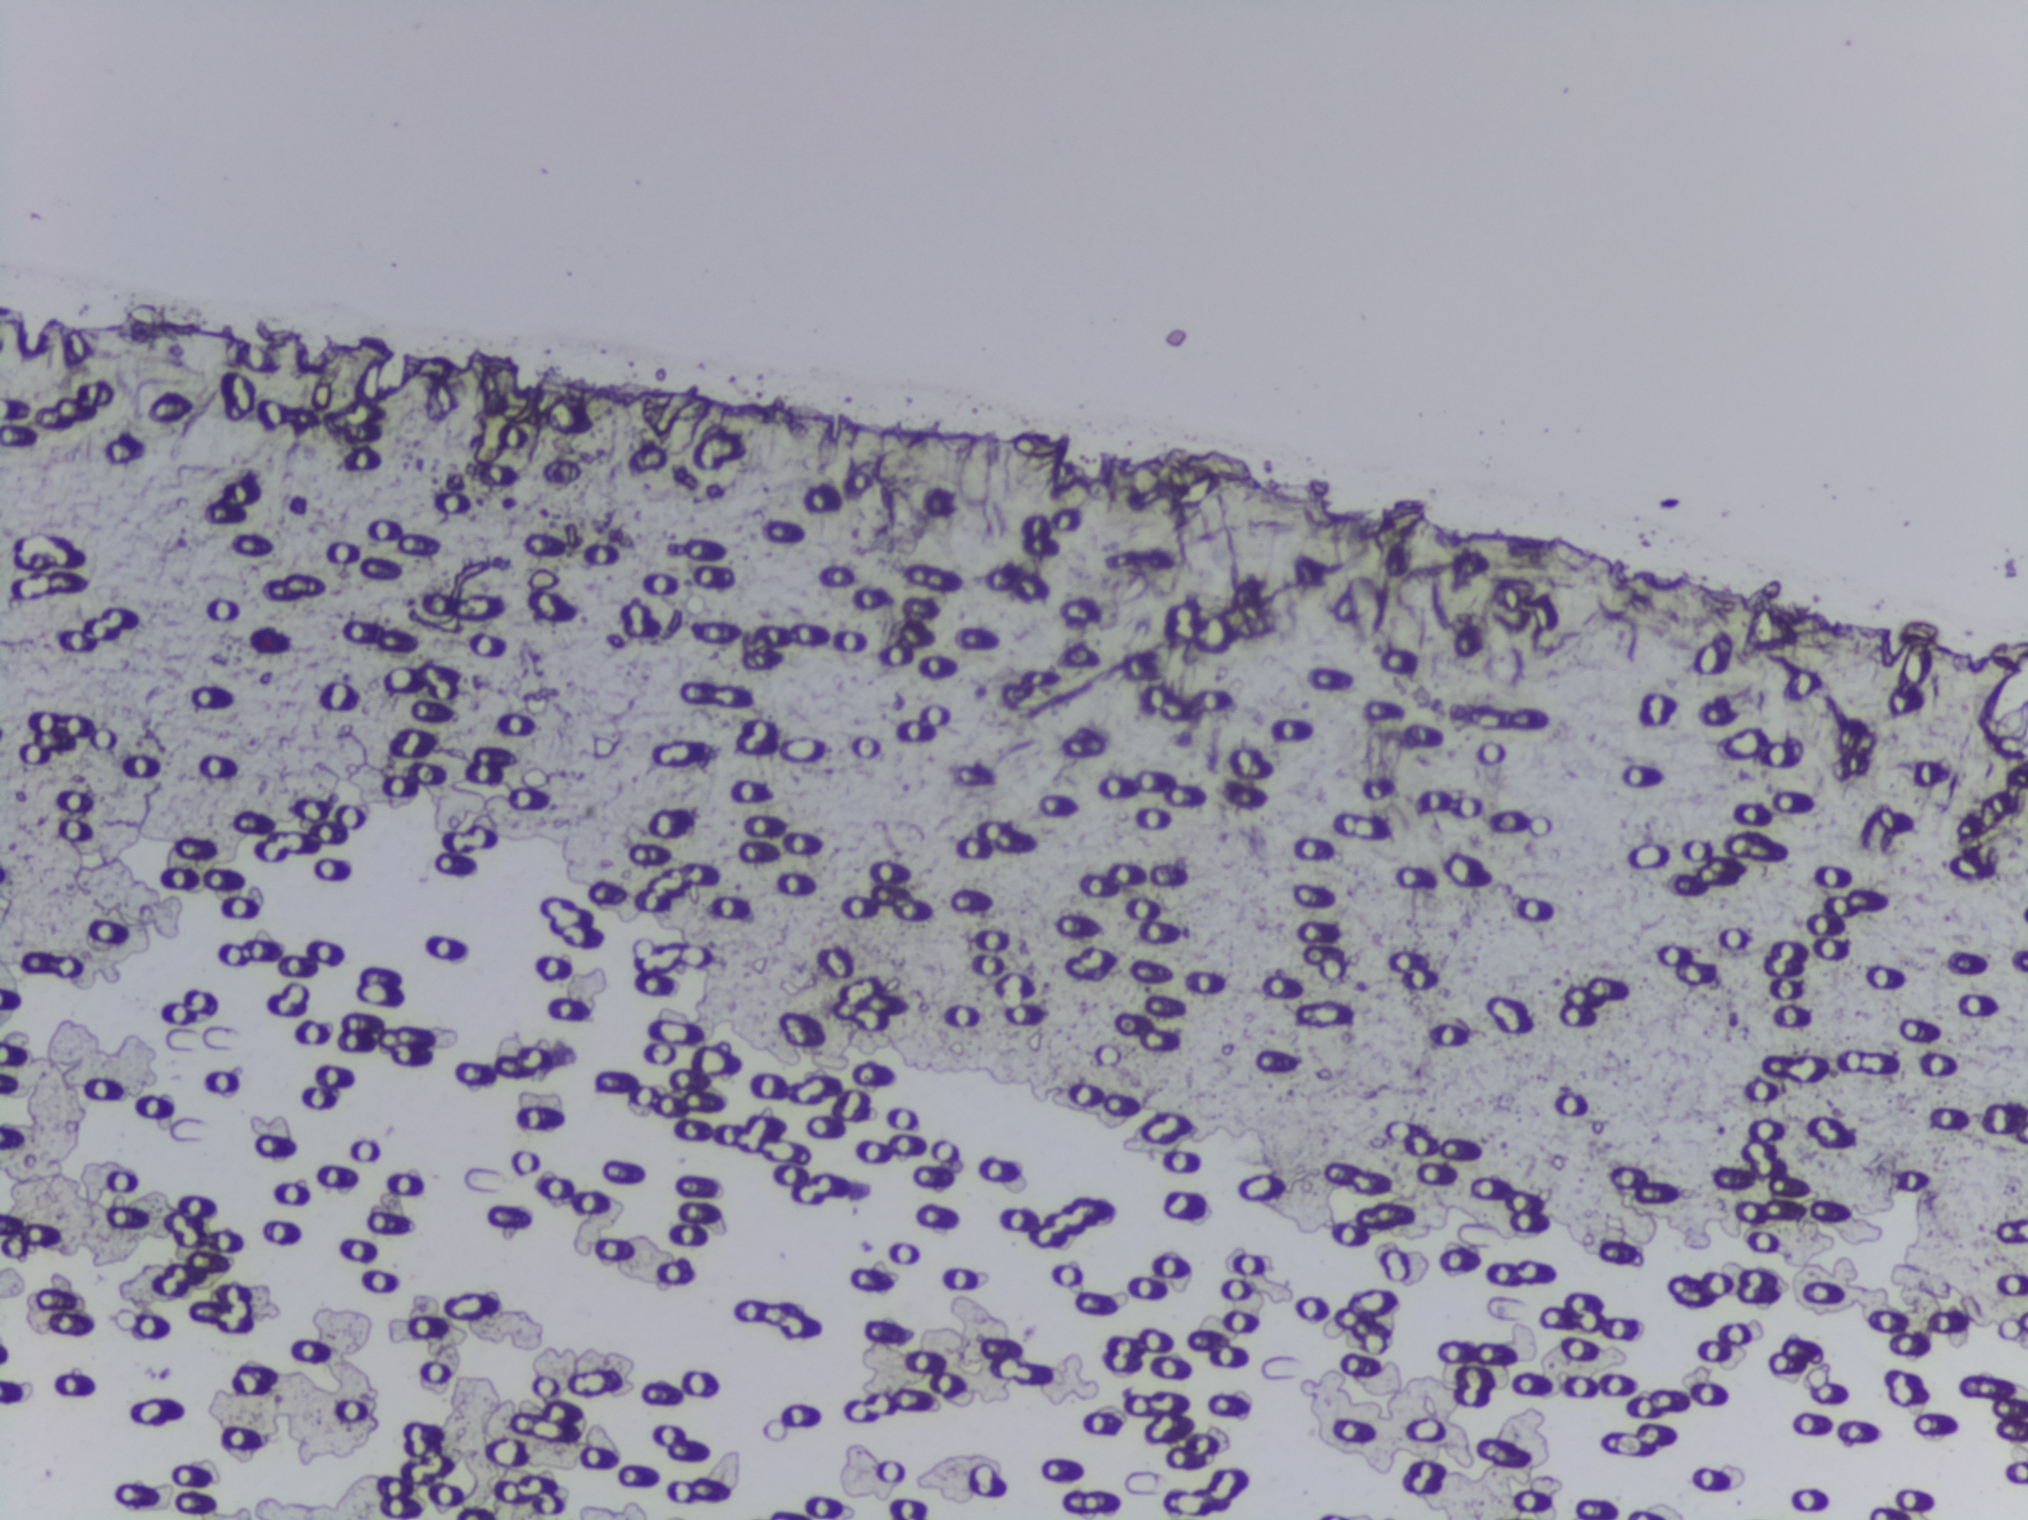
Microscope photograph (4× objective) of a membrane that a urine sample was filtered through.
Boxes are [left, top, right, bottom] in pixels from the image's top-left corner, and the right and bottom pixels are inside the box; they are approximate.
No Schistosoma egg is outlined in this image's expert annotation.